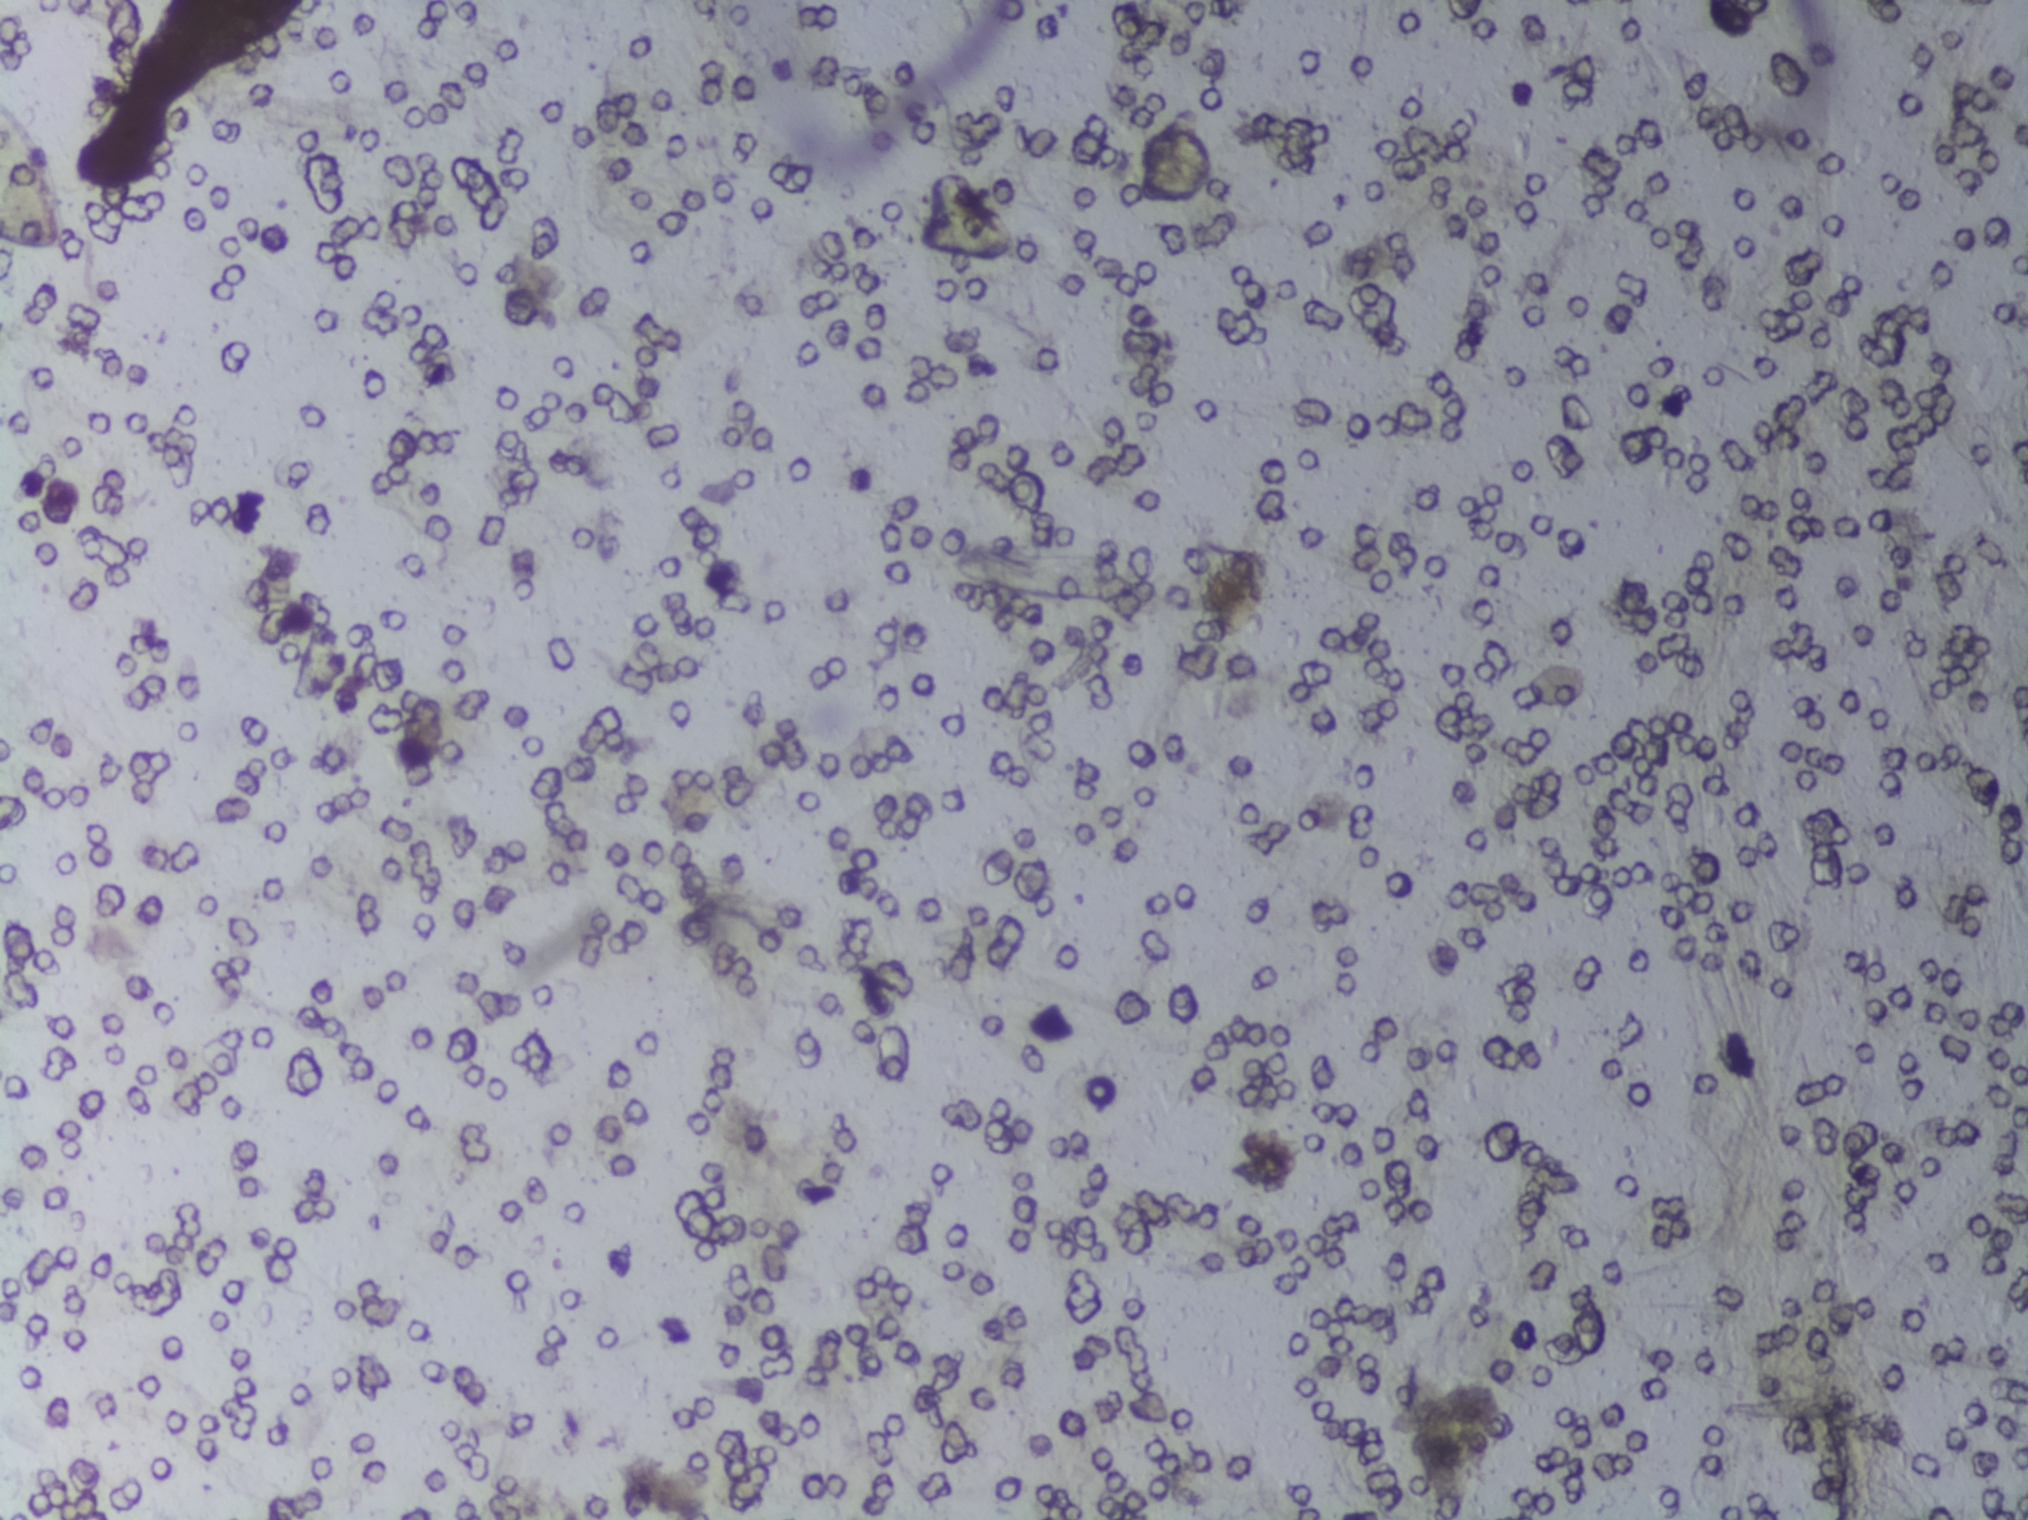
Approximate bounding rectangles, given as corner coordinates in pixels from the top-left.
Schistosoma eggs are outlined in one area of this image: (x1=0, y1=90, x2=68, y2=255) (reaching the left edge of the frame). The marked pixels themselves, not the box around them, cover about 0.2% of the image. Eggs that touch can end up inside the same outlined area.
Photograph from an automated digital microscope: urine filter membrane, 4× objective.